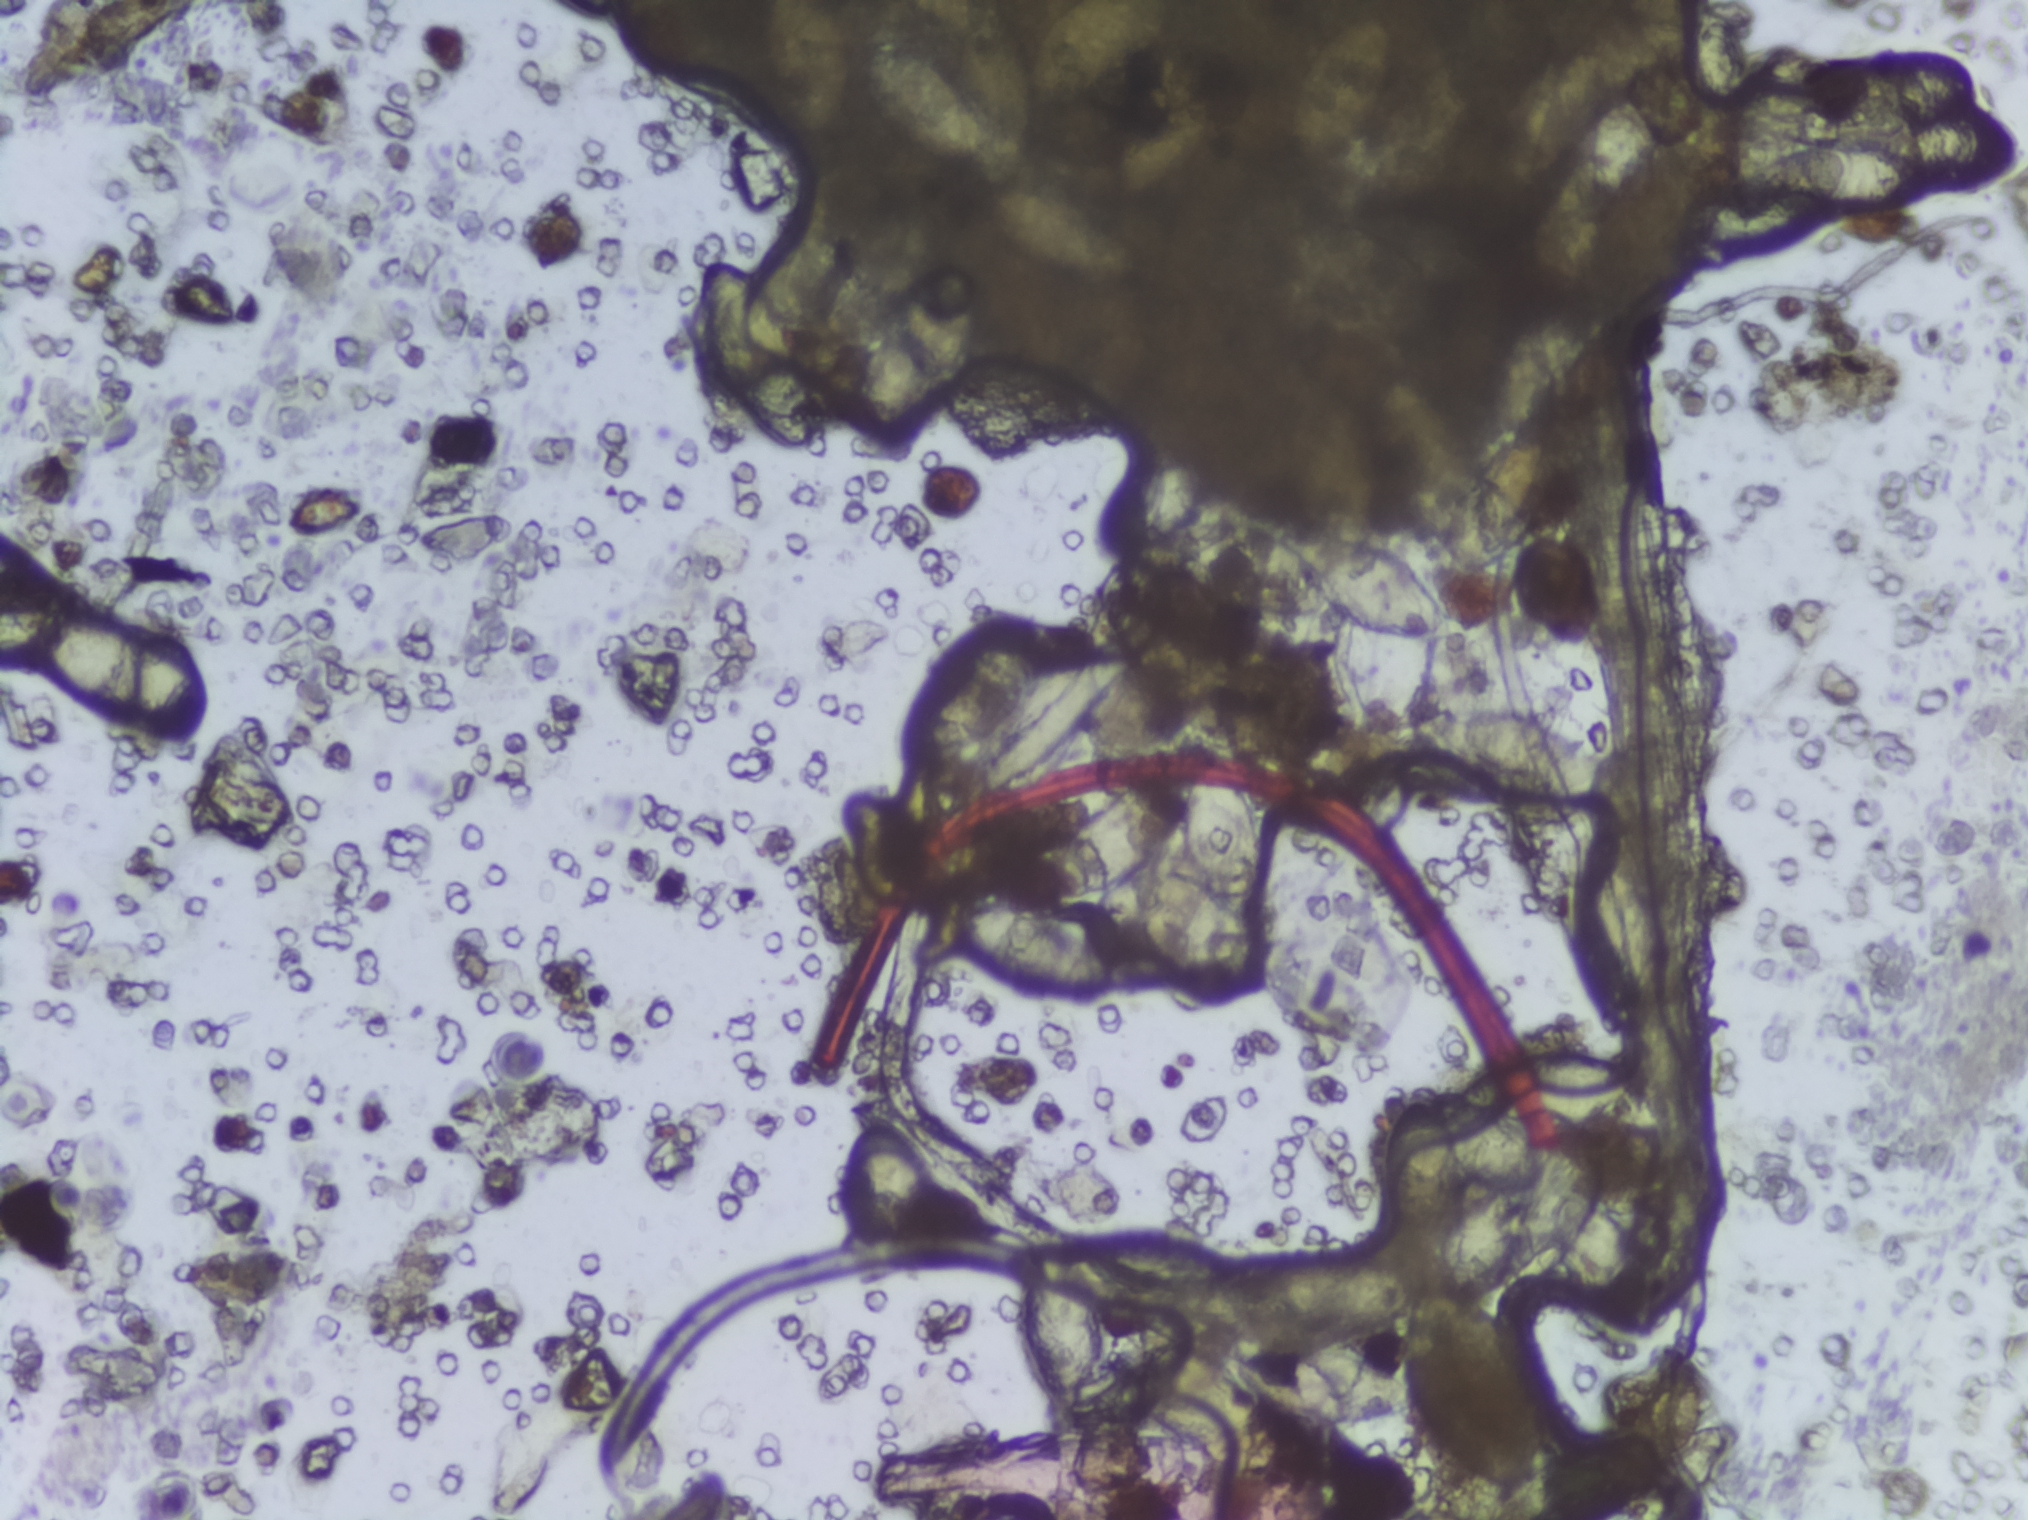
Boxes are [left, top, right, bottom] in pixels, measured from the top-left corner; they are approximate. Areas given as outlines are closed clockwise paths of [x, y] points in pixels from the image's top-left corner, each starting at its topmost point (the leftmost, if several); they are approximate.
Schistosoma eggs are outlined in 21 areas of this image, listed from left to right: box [53, 593, 209, 751]; box [692, 232, 846, 446]; box [763, 0, 849, 155] (reaching the top edge of the frame); box [850, 279, 970, 478]; box [853, 1115, 919, 1274]; box [862, 0, 1174, 287] (reaching the top edge of the frame); box [902, 609, 1048, 756]; box [943, 890, 1107, 1004]; box [1013, 1228, 1110, 1451]; box [1048, 756, 1269, 989]; box [1078, 1239, 1224, 1300]; box [1097, 455, 1203, 559]; box [1113, 40, 1215, 202]; outline [1565, 1052], [1612, 1058], [1632, 1076], [1632, 1089], [1617, 1107], [1590, 1118], [1504, 1117], [1534, 1148], [1539, 1181], [1534, 1190], [1514, 1195], [1518, 1234], [1485, 1301], [1537, 1358], [1543, 1458], [1621, 1433], [1648, 1435], [1662, 1463], [1642, 1493], [1608, 1519], [1485, 1519], [1493, 1508], [1466, 1499], [1438, 1468], [1404, 1403], [1371, 1421], [1331, 1423], [1250, 1390], [1266, 1416], [1265, 1432], [1219, 1439], [1185, 1437], [1139, 1411], [1118, 1371], [1117, 1346], [1182, 1353], [1246, 1389], [1233, 1362], [1281, 1345], [1335, 1353], [1396, 1373], [1396, 1323], [1307, 1324], [1276, 1301], [1272, 1273], [1310, 1255], [1362, 1256], [1399, 1267], [1416, 1287], [1447, 1281], [1437, 1241], [1406, 1235], [1391, 1207], [1385, 1150], [1395, 1124], [1417, 1099], [1466, 1096], [1493, 1070] (eggs clustered together; reaching the bottom edge of the frame); box [1184, 520, 1452, 644]; box [1291, 13, 1389, 180]; box [1374, 374, 1564, 570]; box [1426, 704, 1591, 781]; box [1554, 1197, 1651, 1321]; box [1567, 834, 1645, 1003]; box [1661, 8, 2016, 251] (eggs clustered together). Eggs that touch can end up inside the same outlined area. Any one outlined egg may, rarely, be S. mansoni rather than S. haematobium.
Urine filtration membrane under a 4× objective, photographed by an automated digital microscope.